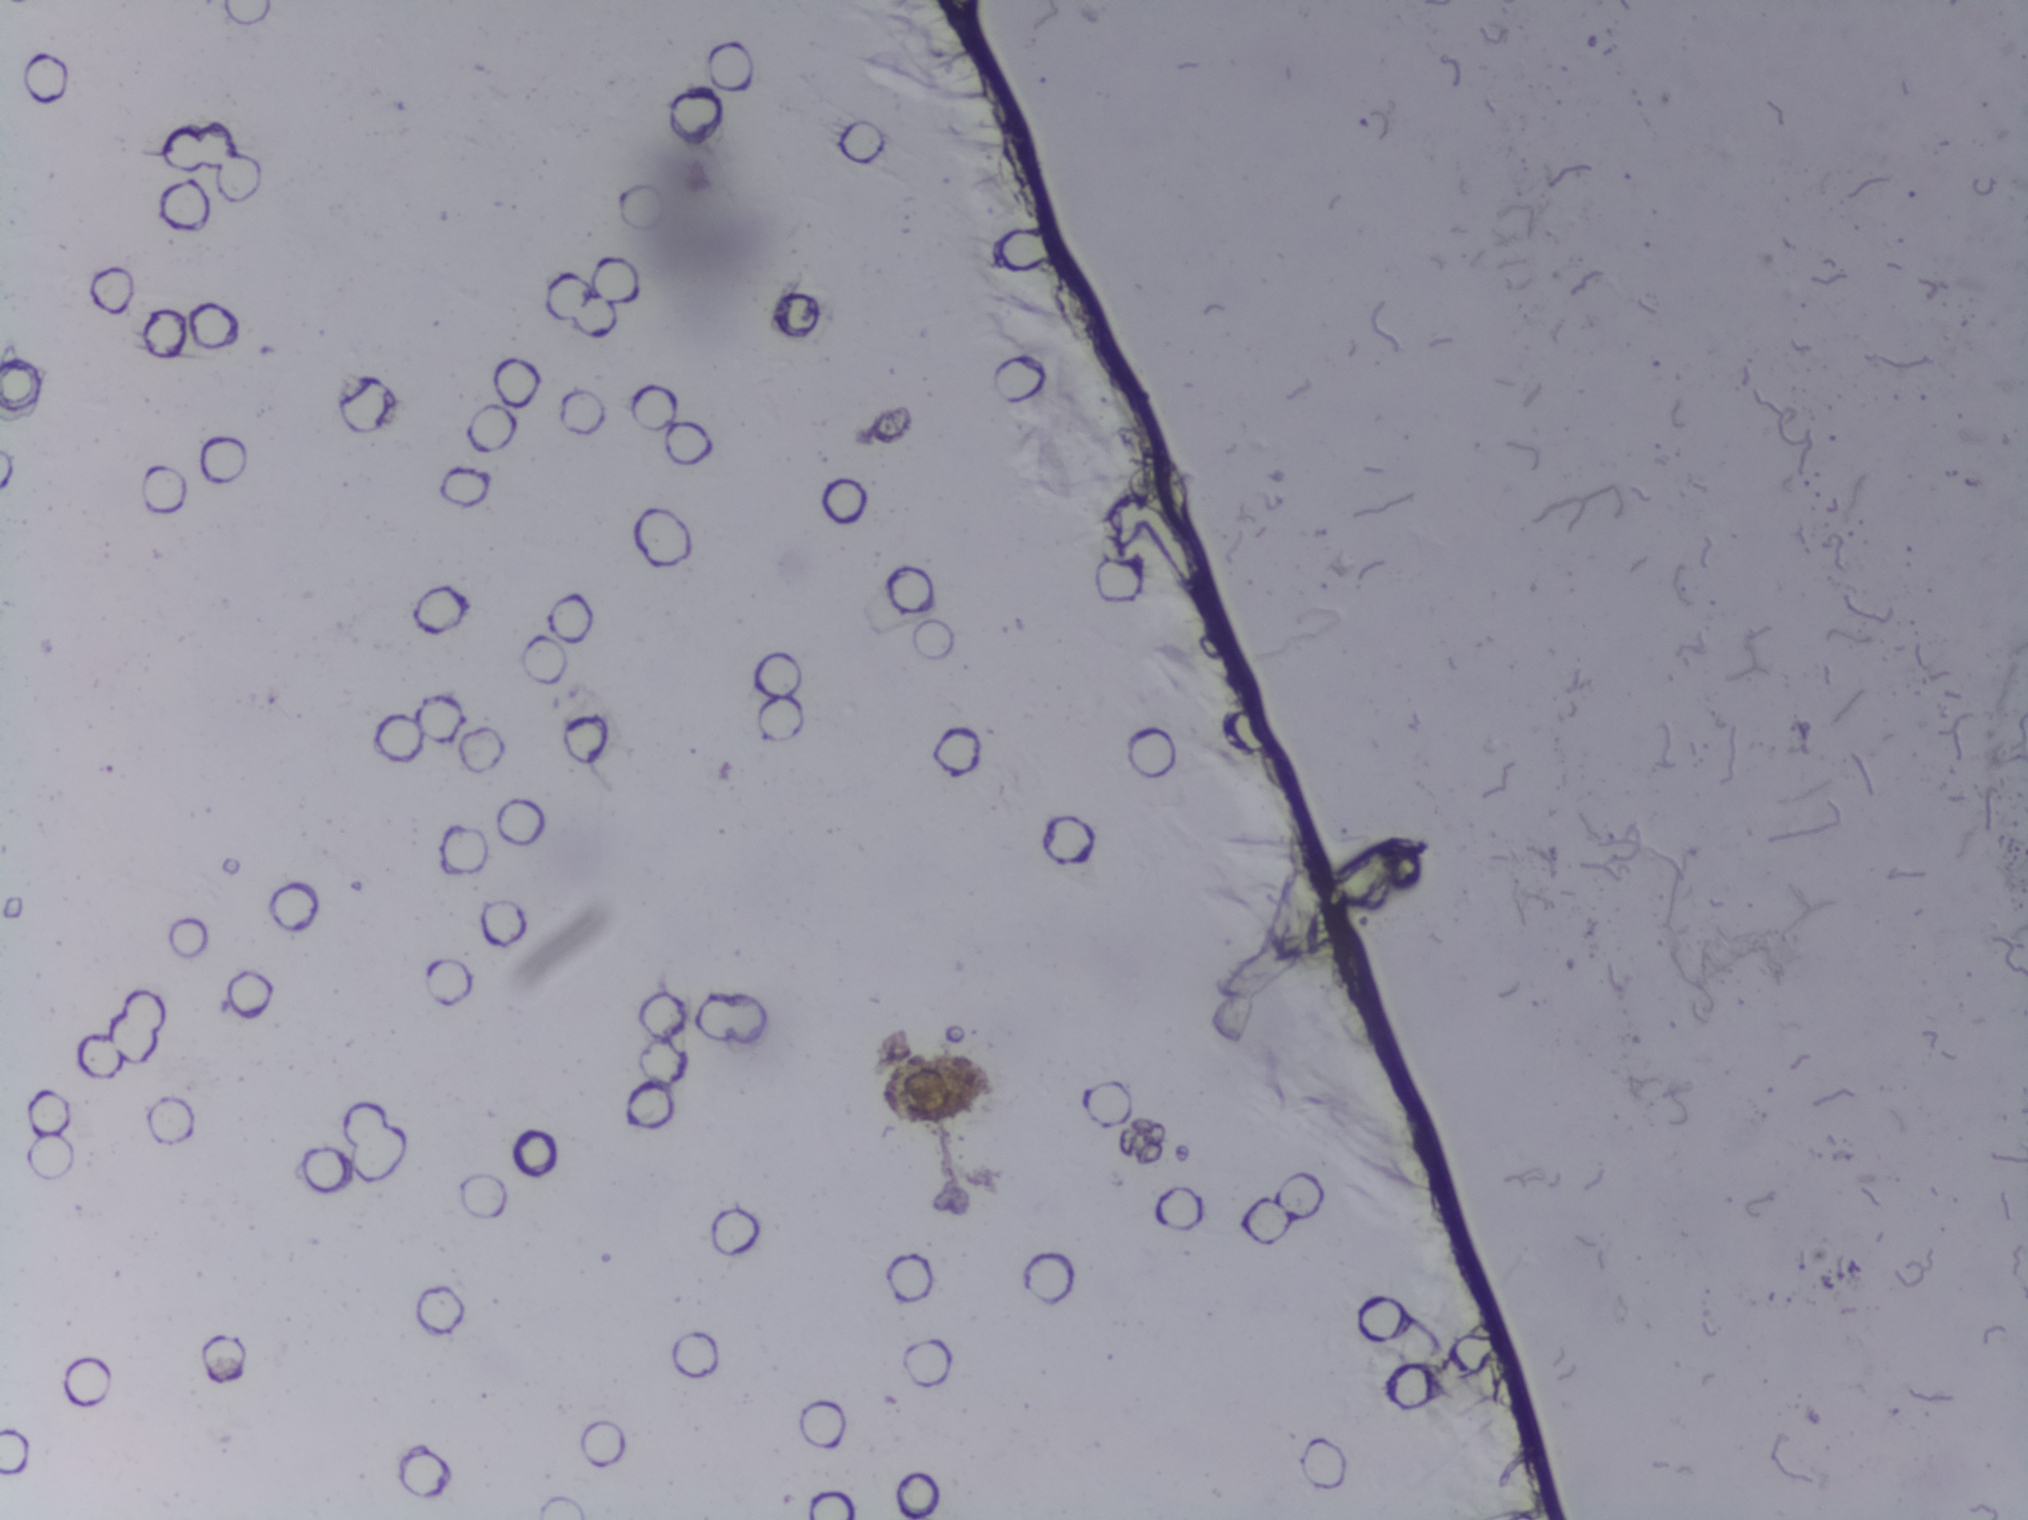
Urine filter membrane photographed through a 4× microscope objective.
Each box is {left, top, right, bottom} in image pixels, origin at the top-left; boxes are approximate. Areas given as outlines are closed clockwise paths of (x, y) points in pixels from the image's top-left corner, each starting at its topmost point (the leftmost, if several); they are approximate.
Schistosoma eggs: none outlined.